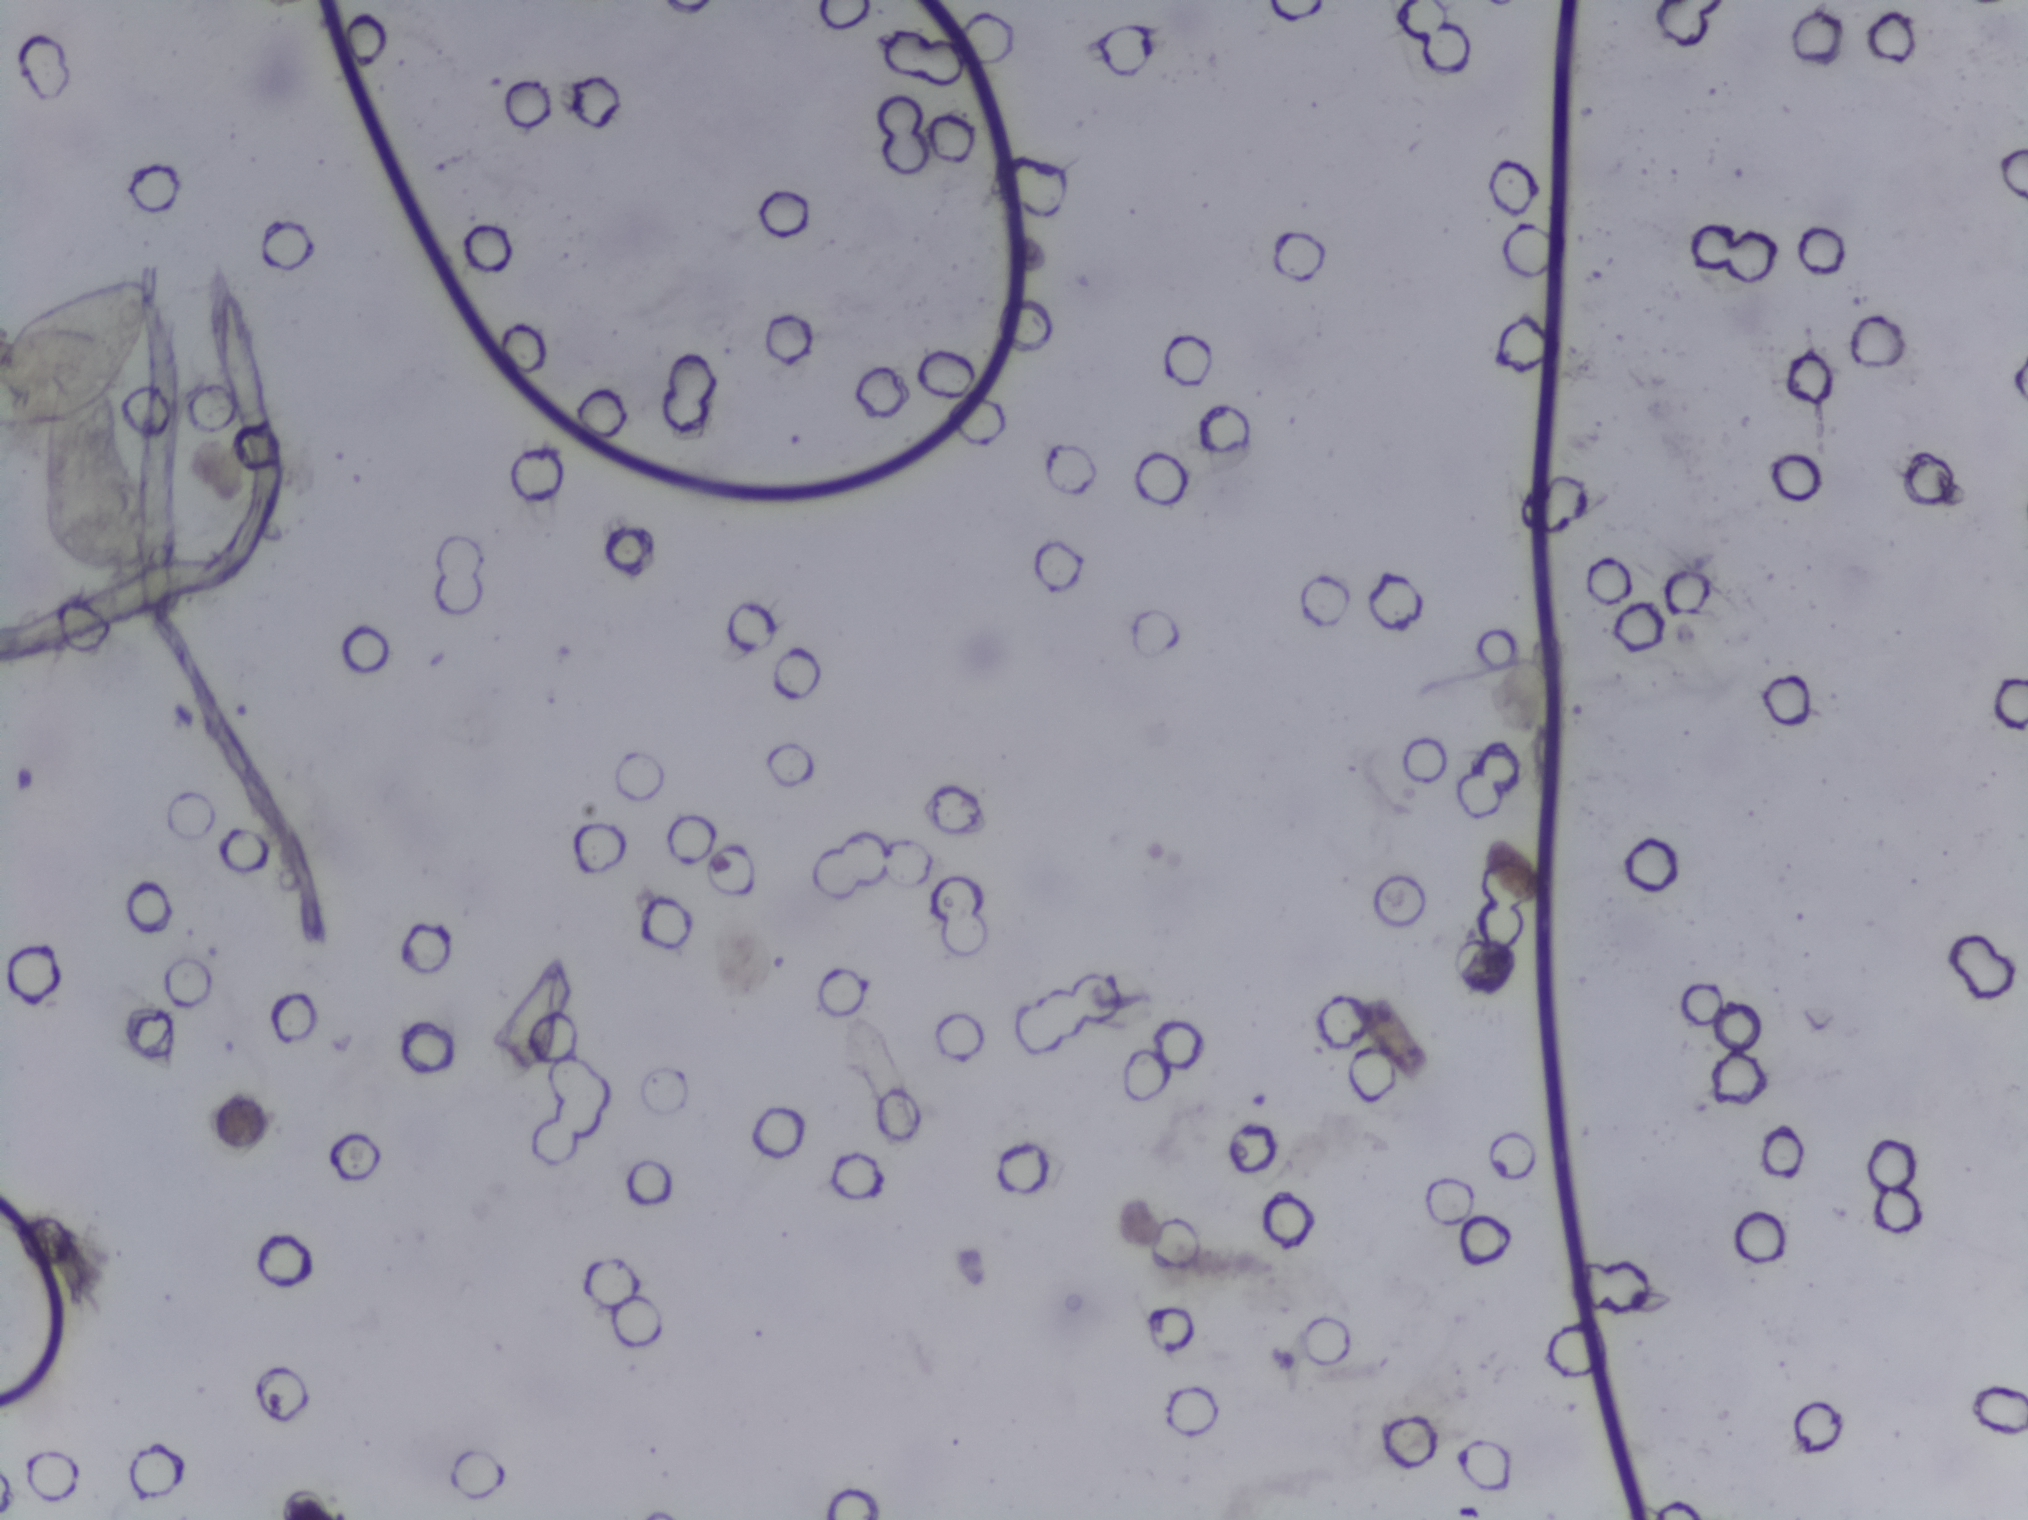
Photomicrograph of a urine filtration membrane, 4× objective.
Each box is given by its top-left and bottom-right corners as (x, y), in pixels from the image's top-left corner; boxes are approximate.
Areas outlined as Schistosoma eggs: top-left (0, 276), bottom-right (156, 435) (reaching the left edge of the frame). About 0.6% of the image's pixels are marked (the marked pixels themselves, not the box around them). An outlined area can hold more than one egg.